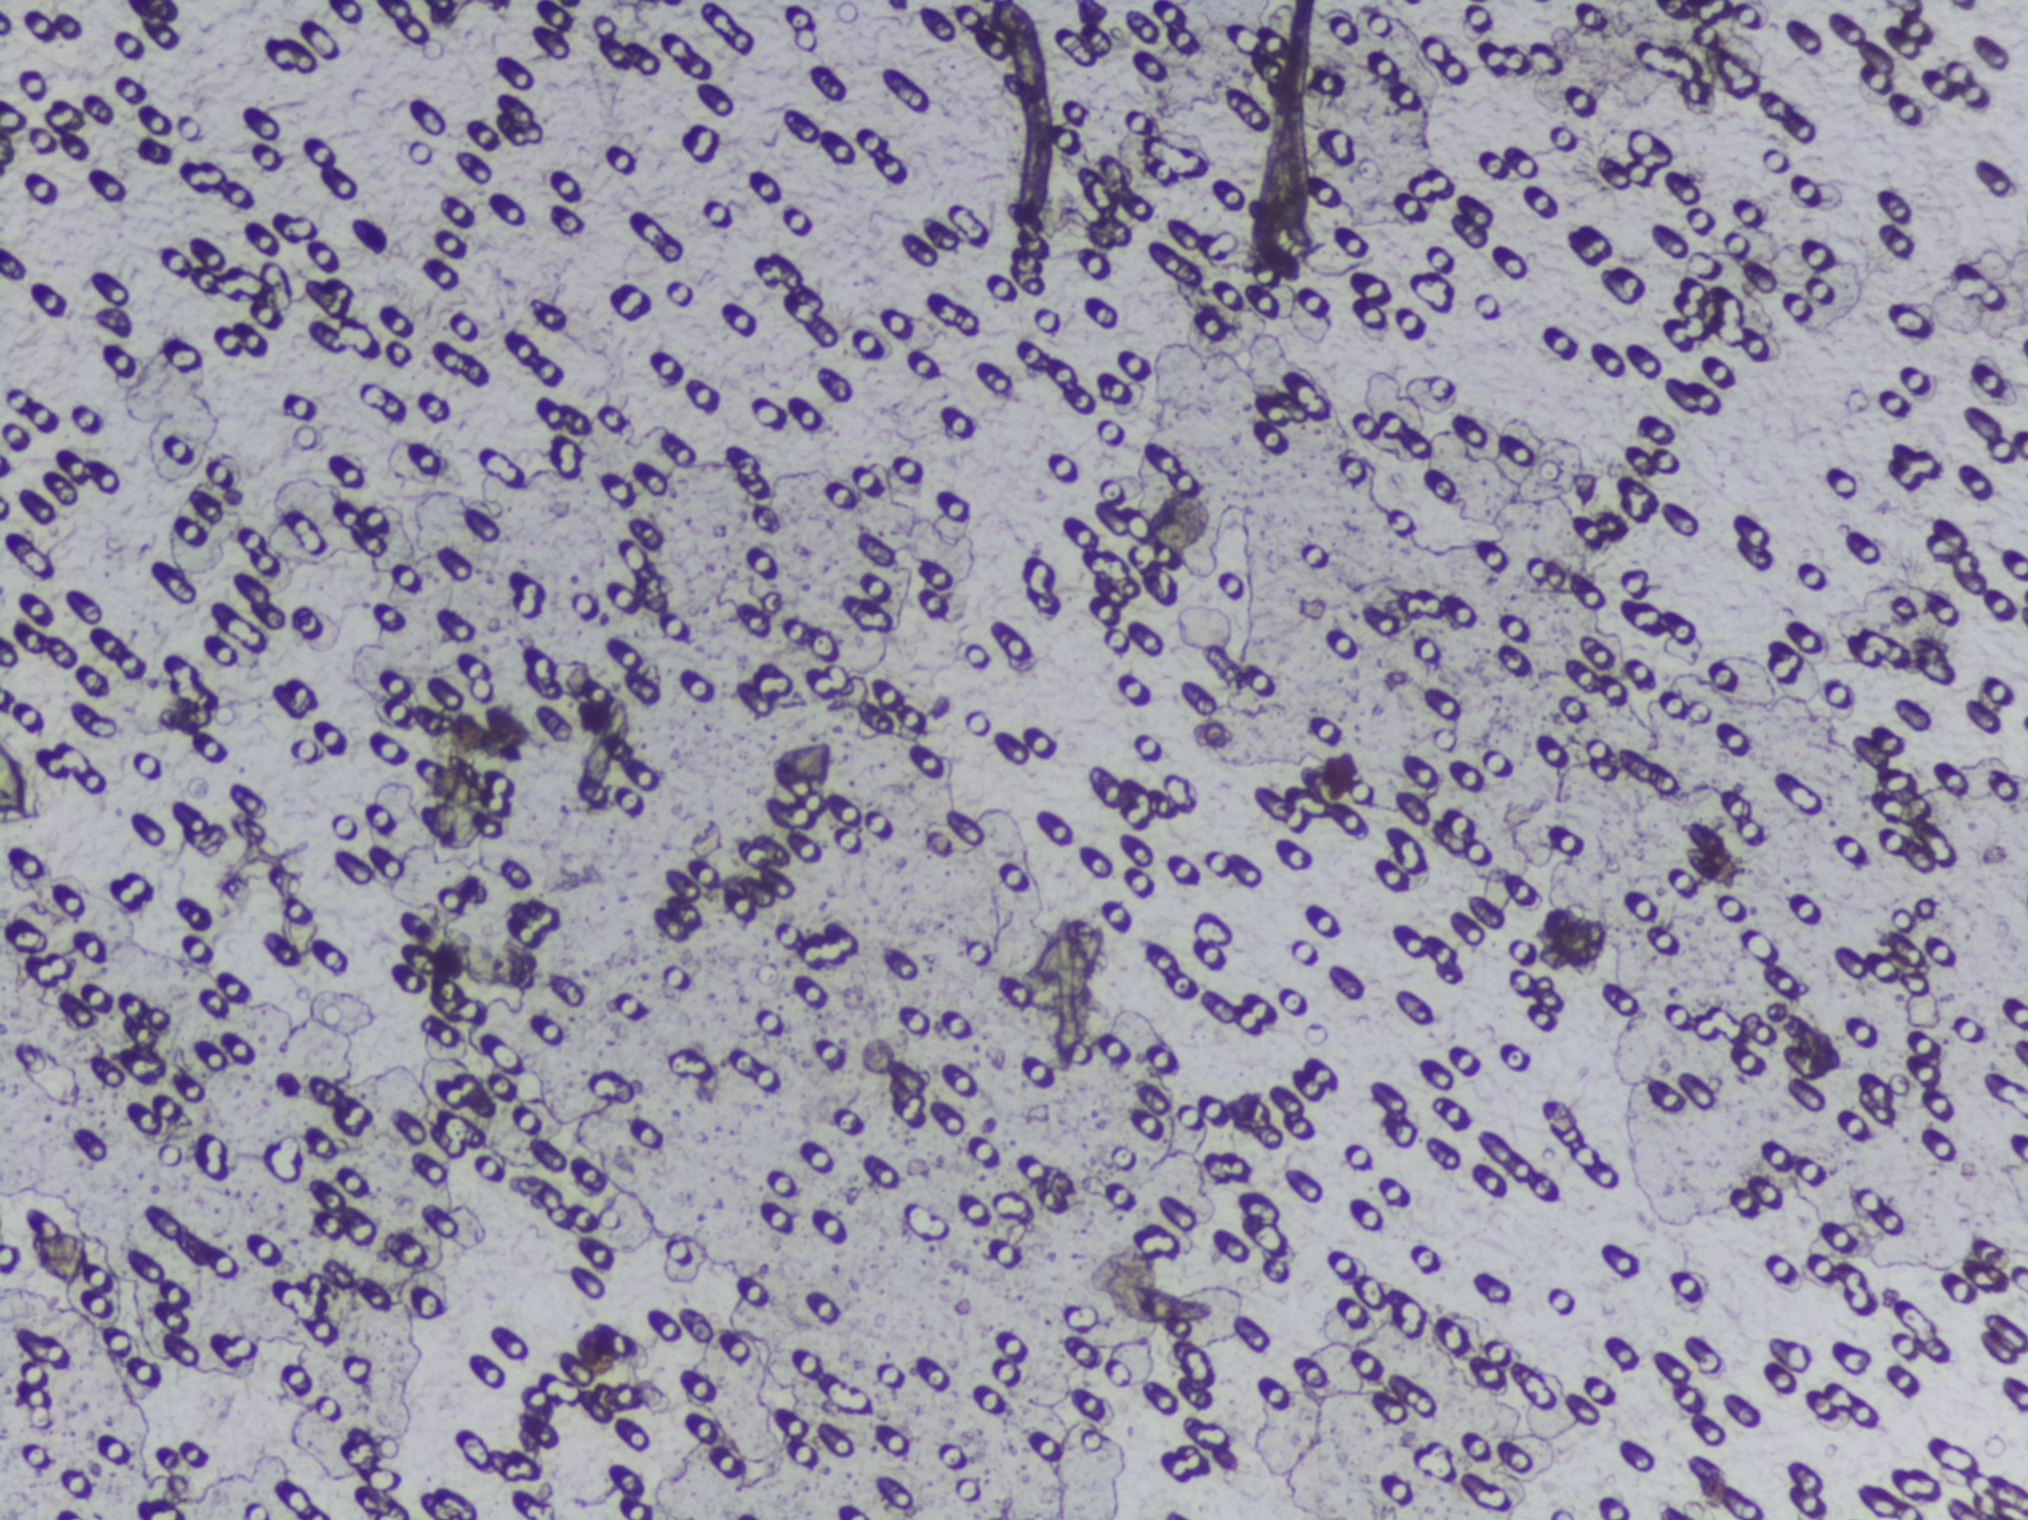
Urine filter membrane photographed through a 4× microscope objective. The image covers about 1.5 × 1.1 mm of the membrane.
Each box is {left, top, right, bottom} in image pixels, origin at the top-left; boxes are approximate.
The expert annotation outlines no Schistosoma egg in this image.